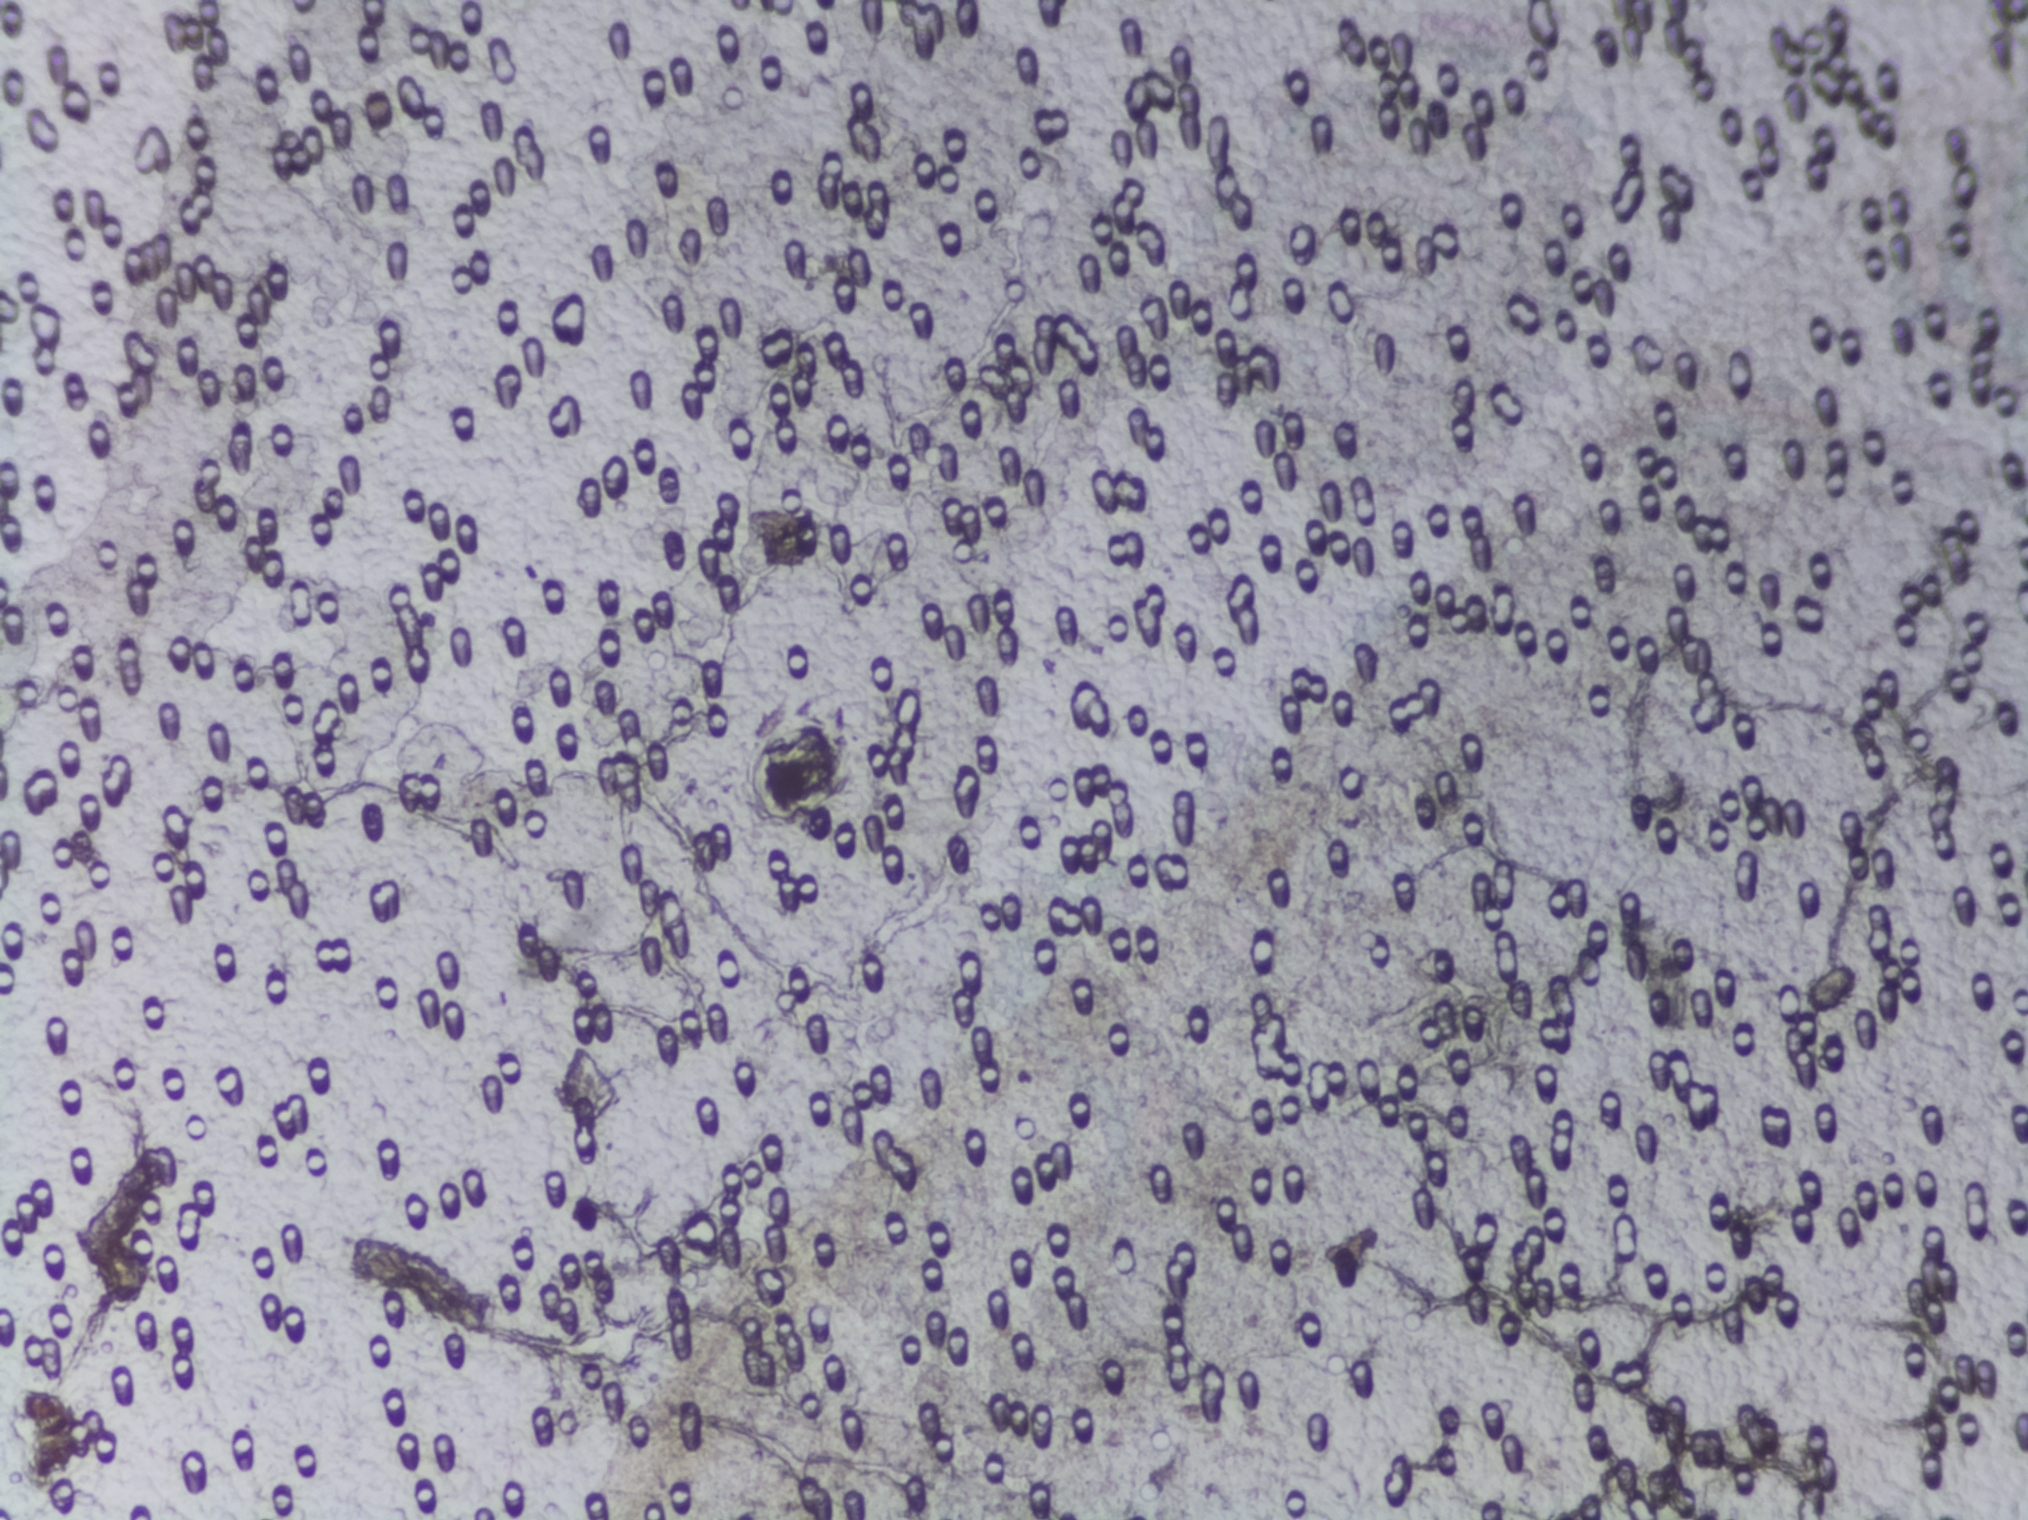
Urine filter membrane photographed through a 4× microscope objective.
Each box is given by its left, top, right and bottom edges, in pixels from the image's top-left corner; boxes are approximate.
The expert annotation marks no Schistosoma egg in this field of view.